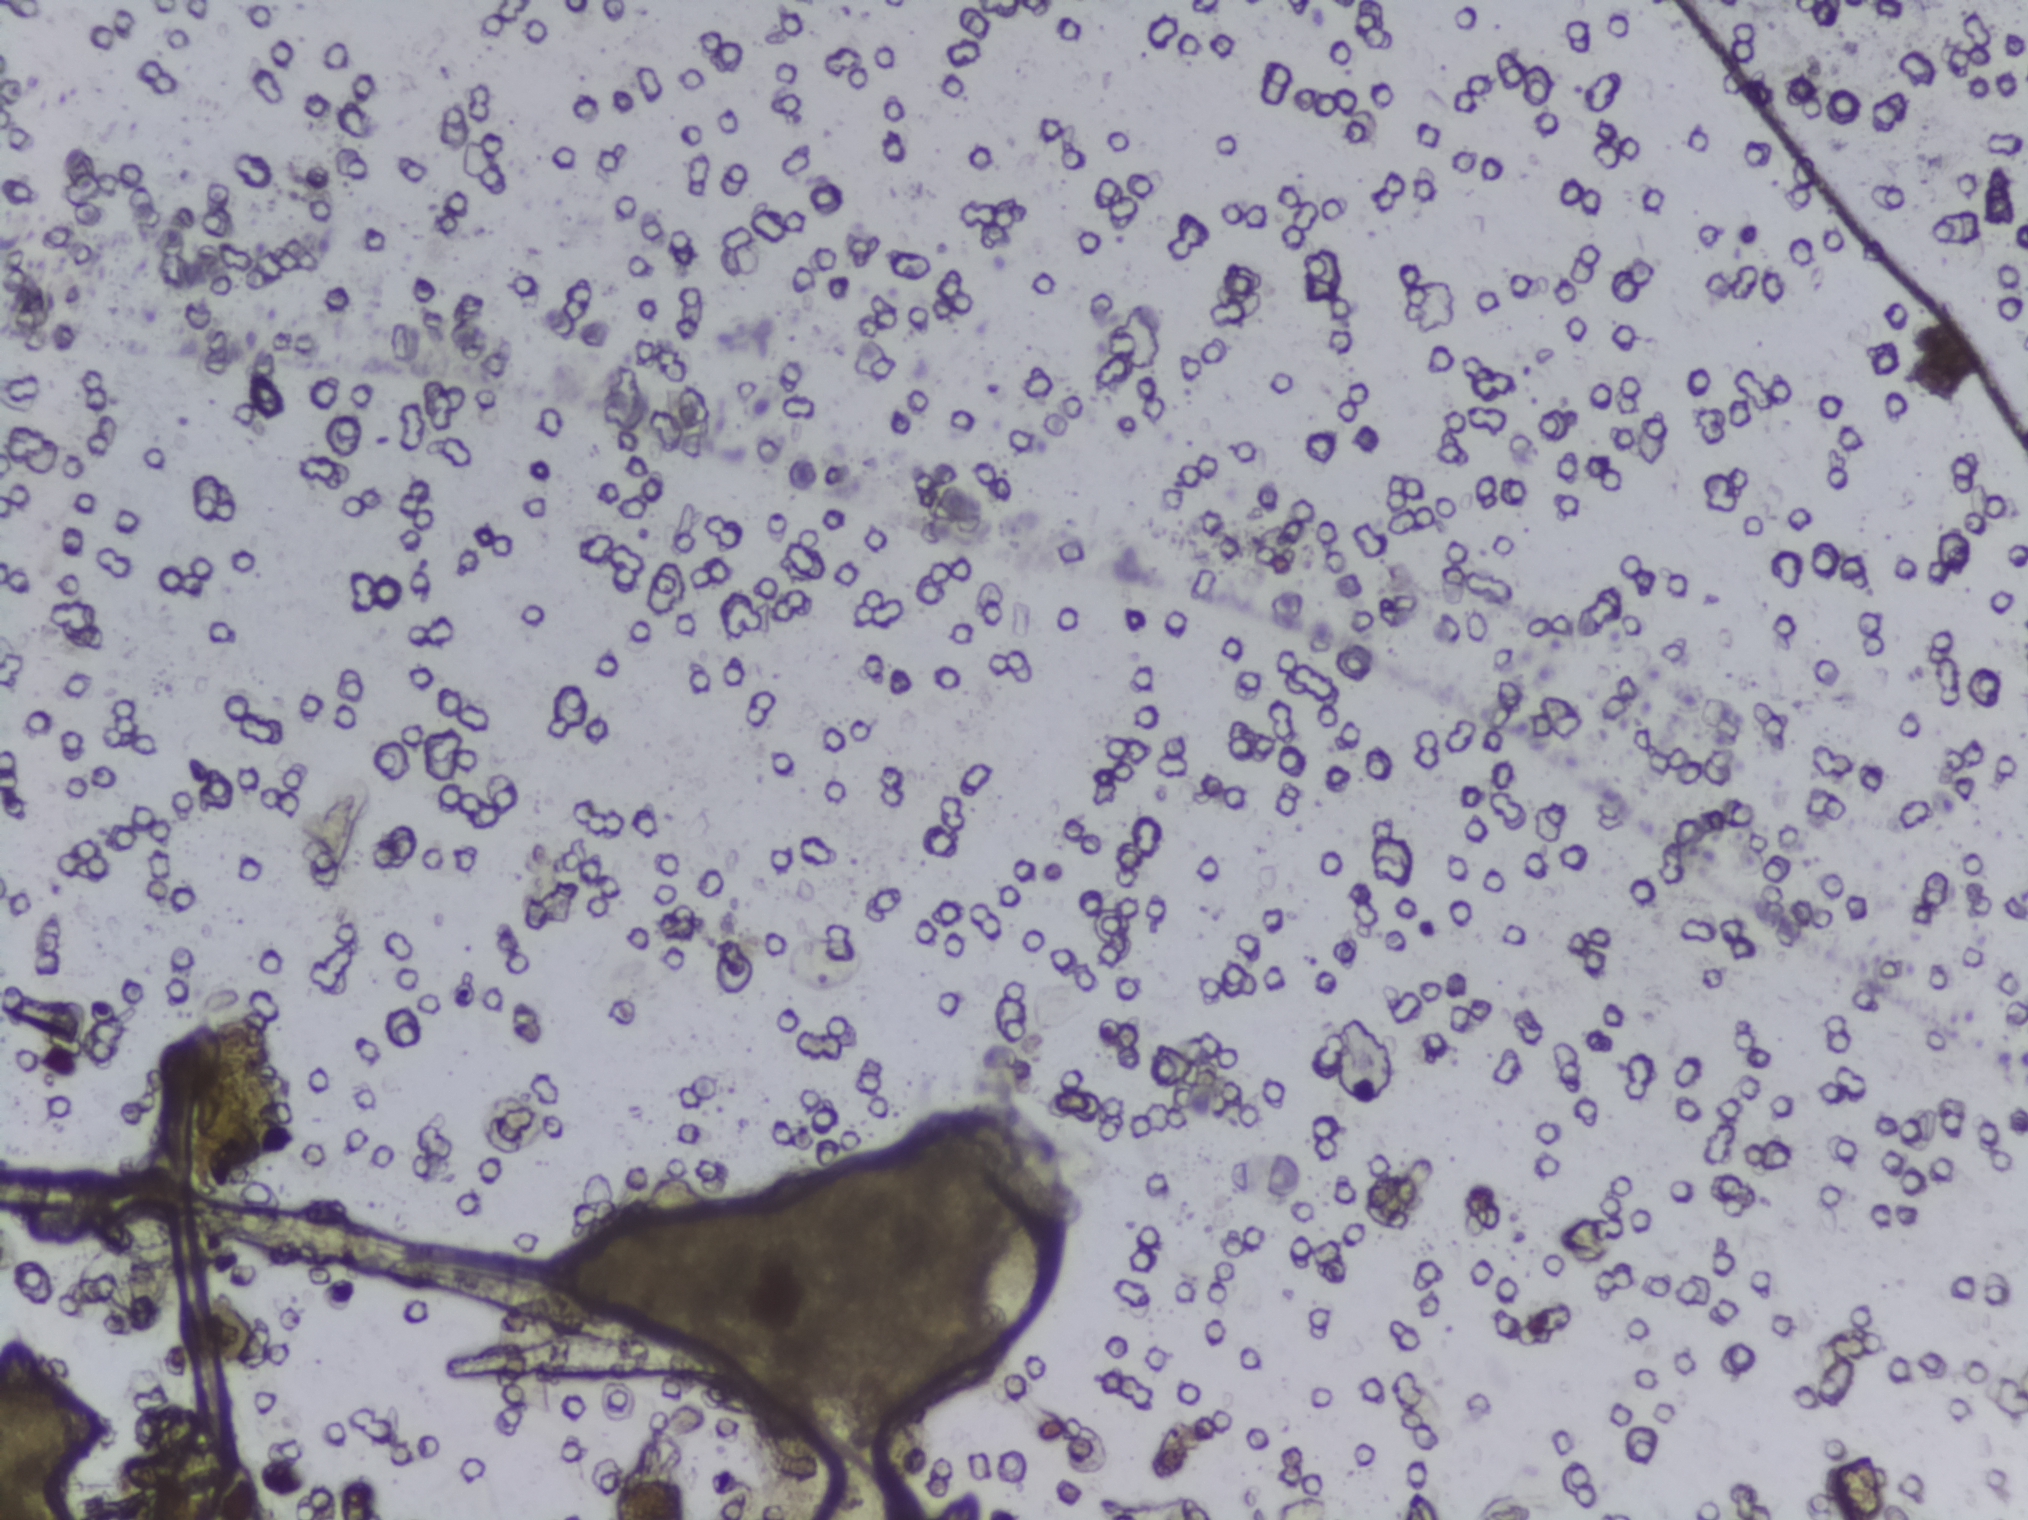
Urine filtration membrane under a 4× objective, photographed by an automated digital microscope.
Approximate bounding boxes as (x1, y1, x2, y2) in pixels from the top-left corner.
Schistosoma eggs are outlined in one area of this image: (974, 1202, 1064, 1346). The marked pixels themselves, not the box around them, cover about 0.3% of the image. Eggs that touch can end up inside the same outlined area.